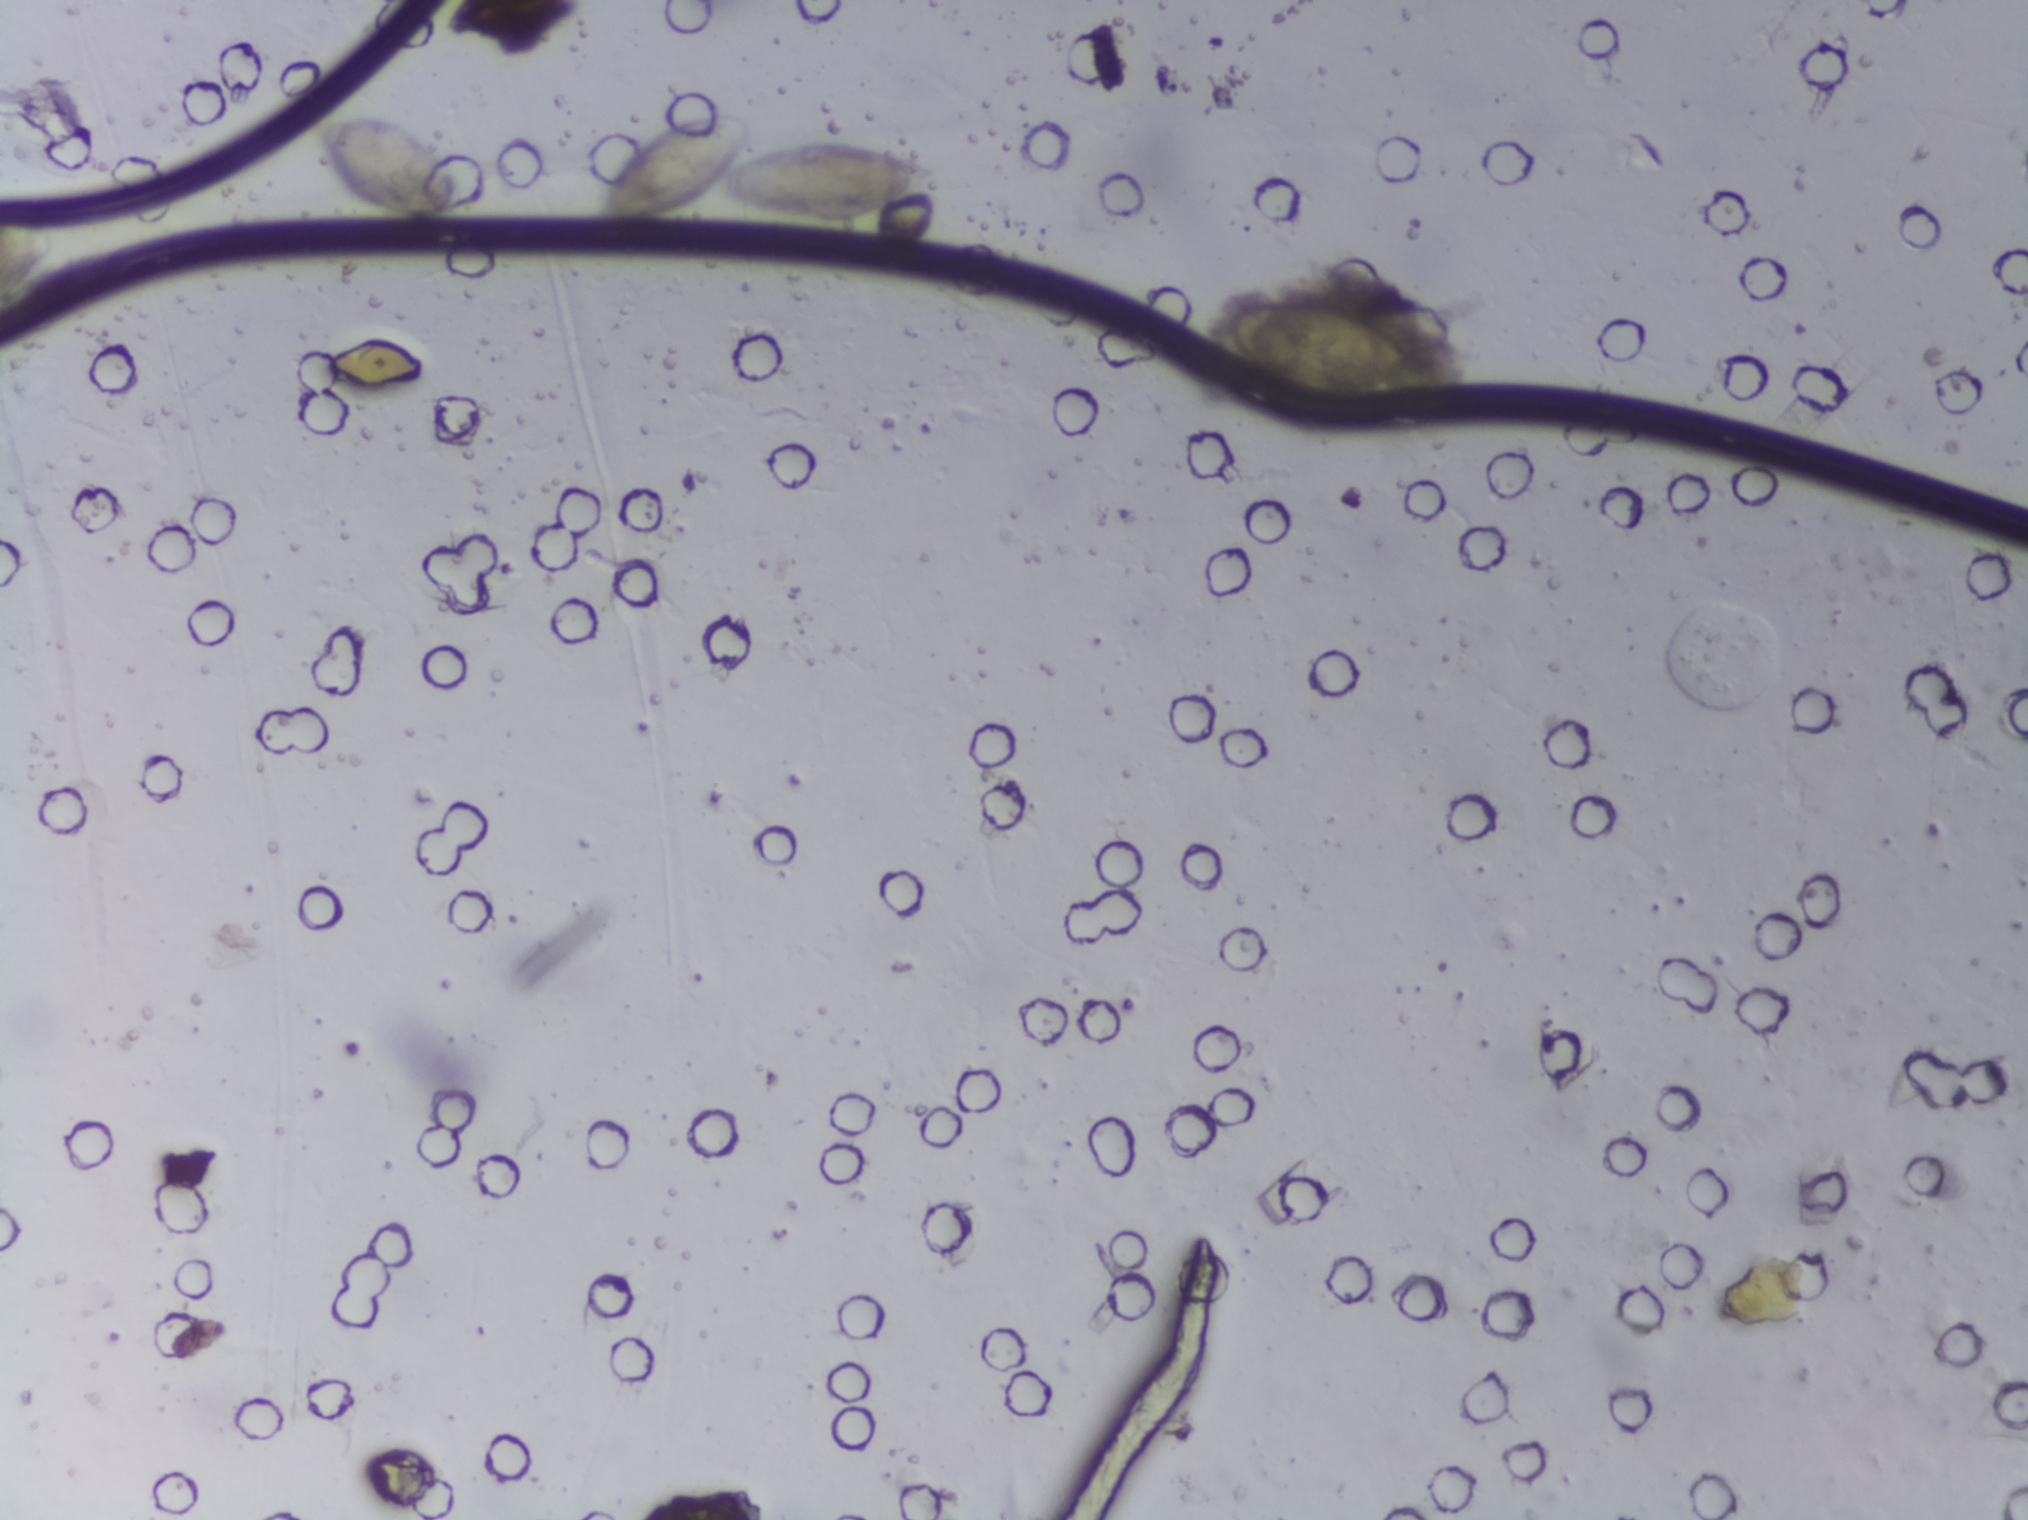
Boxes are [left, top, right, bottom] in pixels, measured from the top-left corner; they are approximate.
Schistosoma eggs, outlined areas: [308, 110, 468, 221]; [589, 105, 936, 229]; [1224, 295, 1414, 404]. A single outlined area may contain several eggs.
One field of view of a urine filter membrane, 4× objective, 2028 × 1520 pixels.